Urine filter membrane photographed through a 4× microscope objective.
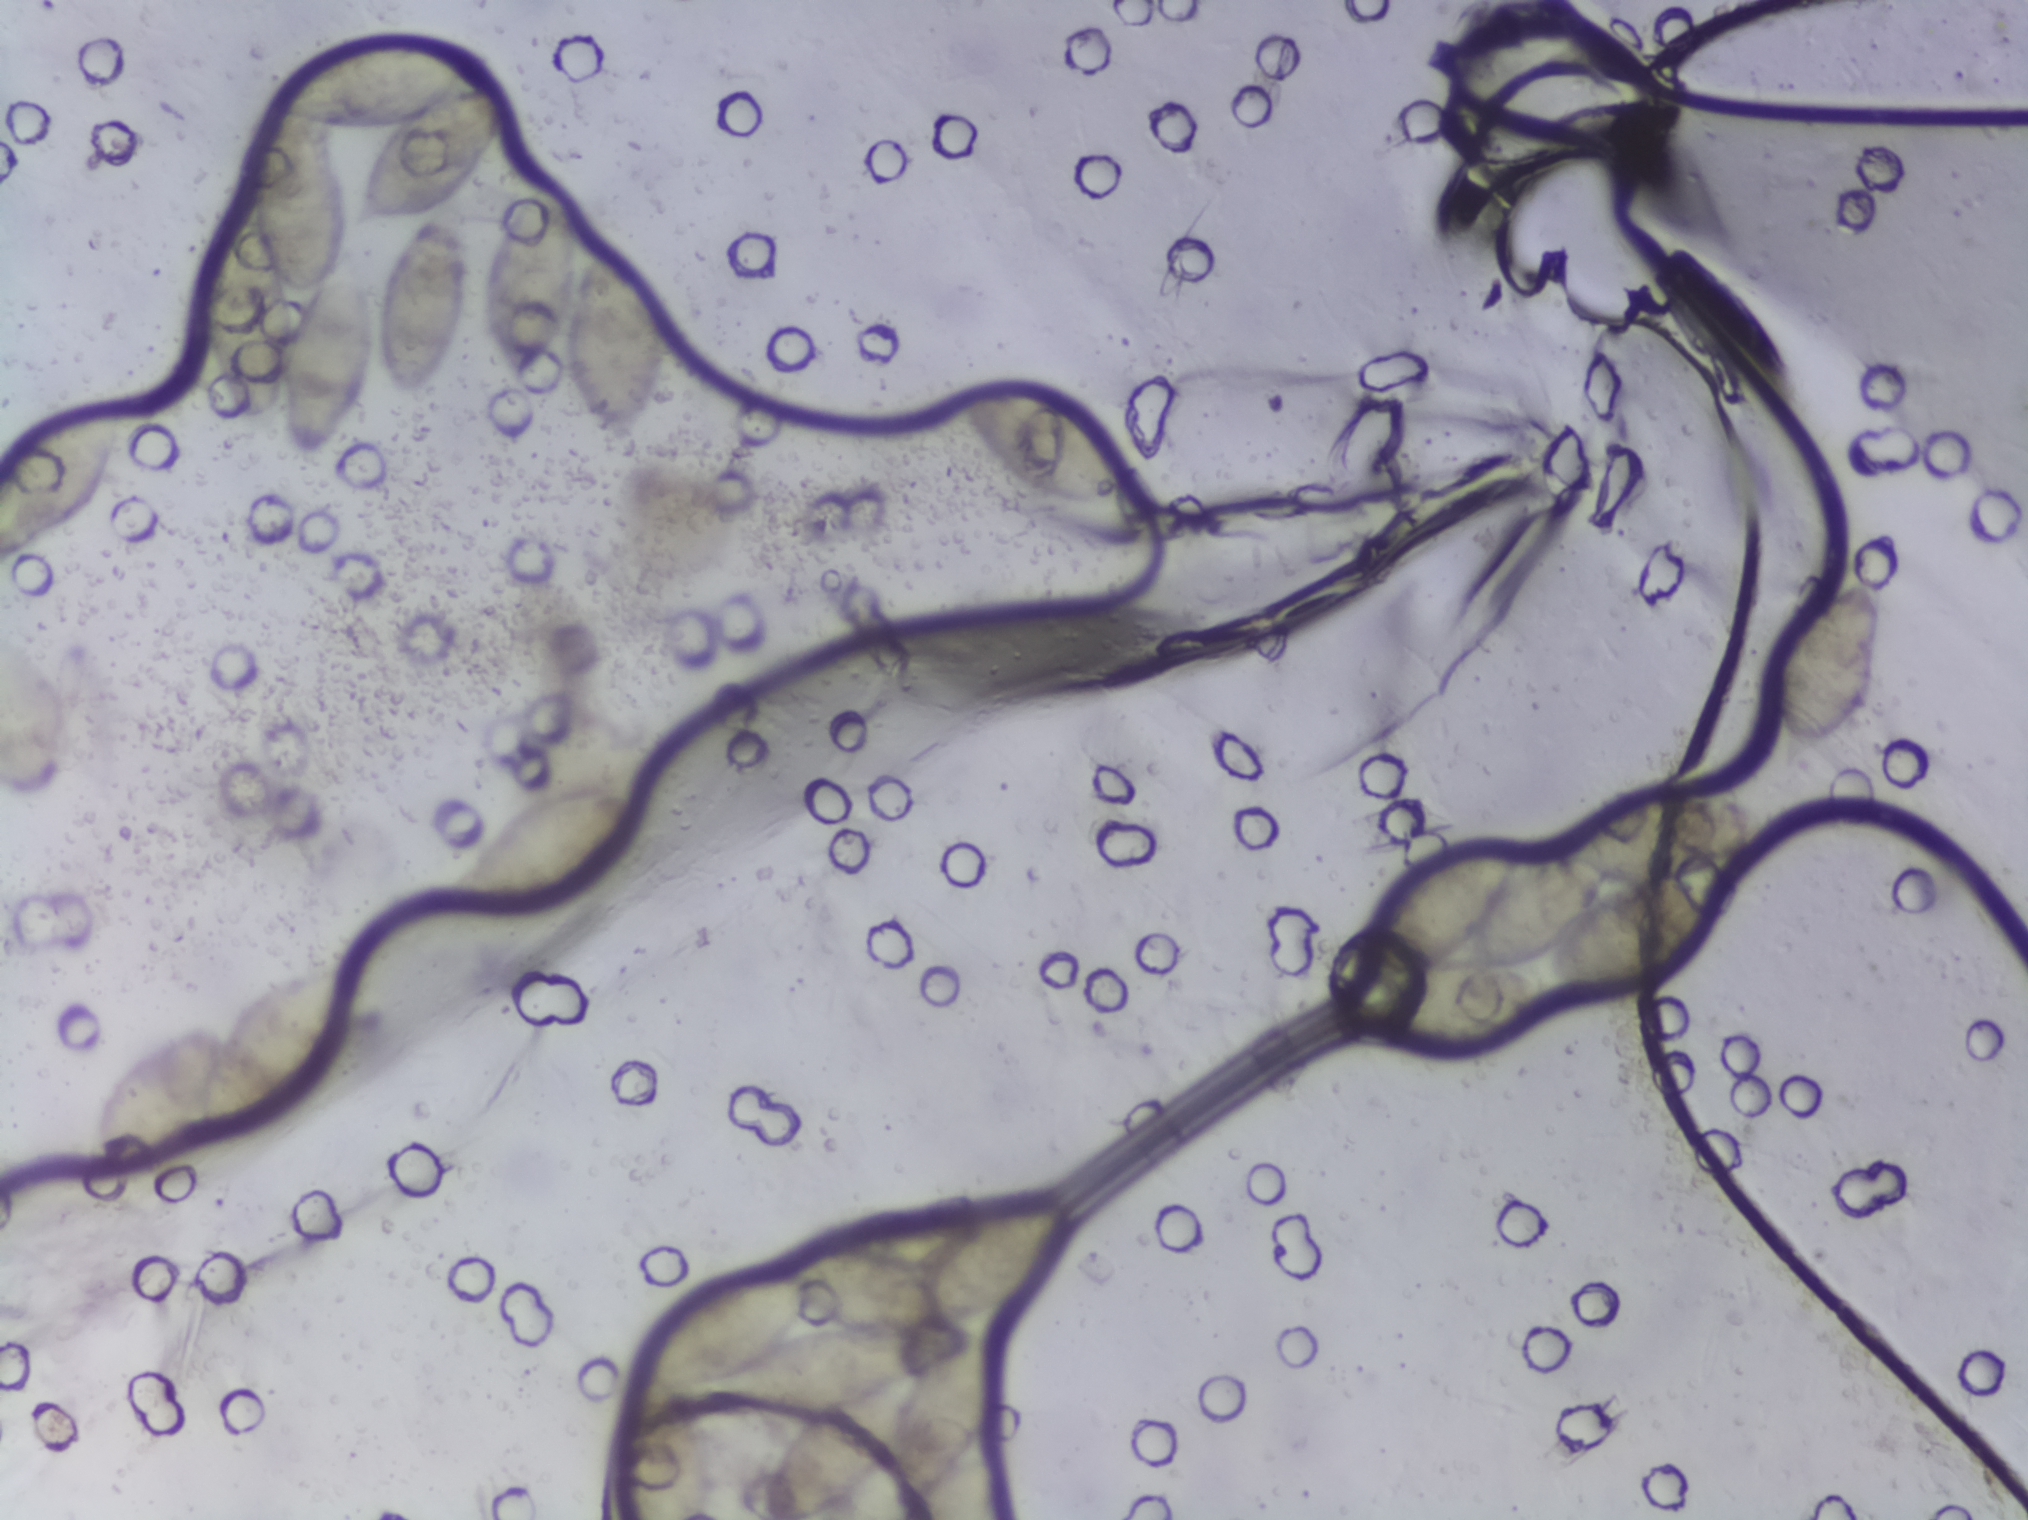
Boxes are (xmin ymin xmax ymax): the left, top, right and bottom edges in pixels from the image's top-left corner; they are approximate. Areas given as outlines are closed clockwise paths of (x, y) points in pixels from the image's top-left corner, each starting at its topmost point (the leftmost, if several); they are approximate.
Schistosoma egg areas, outlined: box (xmin=0 ymin=610 xmax=68 ymax=801) (reaching the left edge of the frame); box (xmin=0 ymin=407 xmax=130 ymax=556) (reaching the left edge of the frame); box (xmin=90 ymin=962 xmax=353 ymax=1190); outline (389, 33), (451, 34), (497, 46), (500, 64), (487, 83), (509, 89), (511, 127), (457, 202), (469, 272), (461, 356), (432, 392), (411, 402), (386, 386), (377, 364), (373, 393), (350, 434), (330, 458), (304, 466), (286, 454), (275, 410), (268, 421), (240, 428), (216, 392), (198, 346), (202, 281), (230, 199), (248, 186), (249, 159), (272, 108), (266, 94), (277, 75), (337, 41) (eggs clustered together); box (xmin=434 ymin=777 xmax=632 ymax=908); box (xmin=478 ymin=179 xmax=665 ymax=449); outline (1037, 1197), (1059, 1201), (1067, 1248), (1033, 1300), (1013, 1312), (1011, 1372), (959, 1460), (992, 1449), (1001, 1454), (1005, 1518), (885, 1519), (898, 1497), (888, 1452), (877, 1474), (835, 1506), (807, 1519), (762, 1519), (760, 1466), (769, 1443), (812, 1409), (696, 1402), (687, 1388), (676, 1391), (703, 1436), (713, 1470), (706, 1515), (620, 1518), (612, 1422), (626, 1374), (624, 1353), (632, 1332), (668, 1296), (719, 1271), (758, 1271), (759, 1264), (821, 1246), (870, 1244), (917, 1258), (938, 1232), (990, 1208) (eggs clustered together; reaching the bottom edge of the frame); box (xmin=961 ymin=384 xmax=1136 ymax=506); outline (1673, 782), (1724, 782), (1776, 807), (1773, 826), (1735, 865), (1741, 876), (1737, 911), (1703, 948), (1655, 976), (1563, 986), (1558, 1000), (1491, 1051), (1445, 1053), (1366, 1032), (1364, 1019), (1386, 987), (1357, 988), (1357, 937), (1400, 869), (1476, 839), (1521, 842), (1530, 855), (1556, 849), (1610, 799) (eggs clustered together); box (xmin=1771 ymin=562 xmax=1887 ymax=772). A single outlined area may contain several eggs.